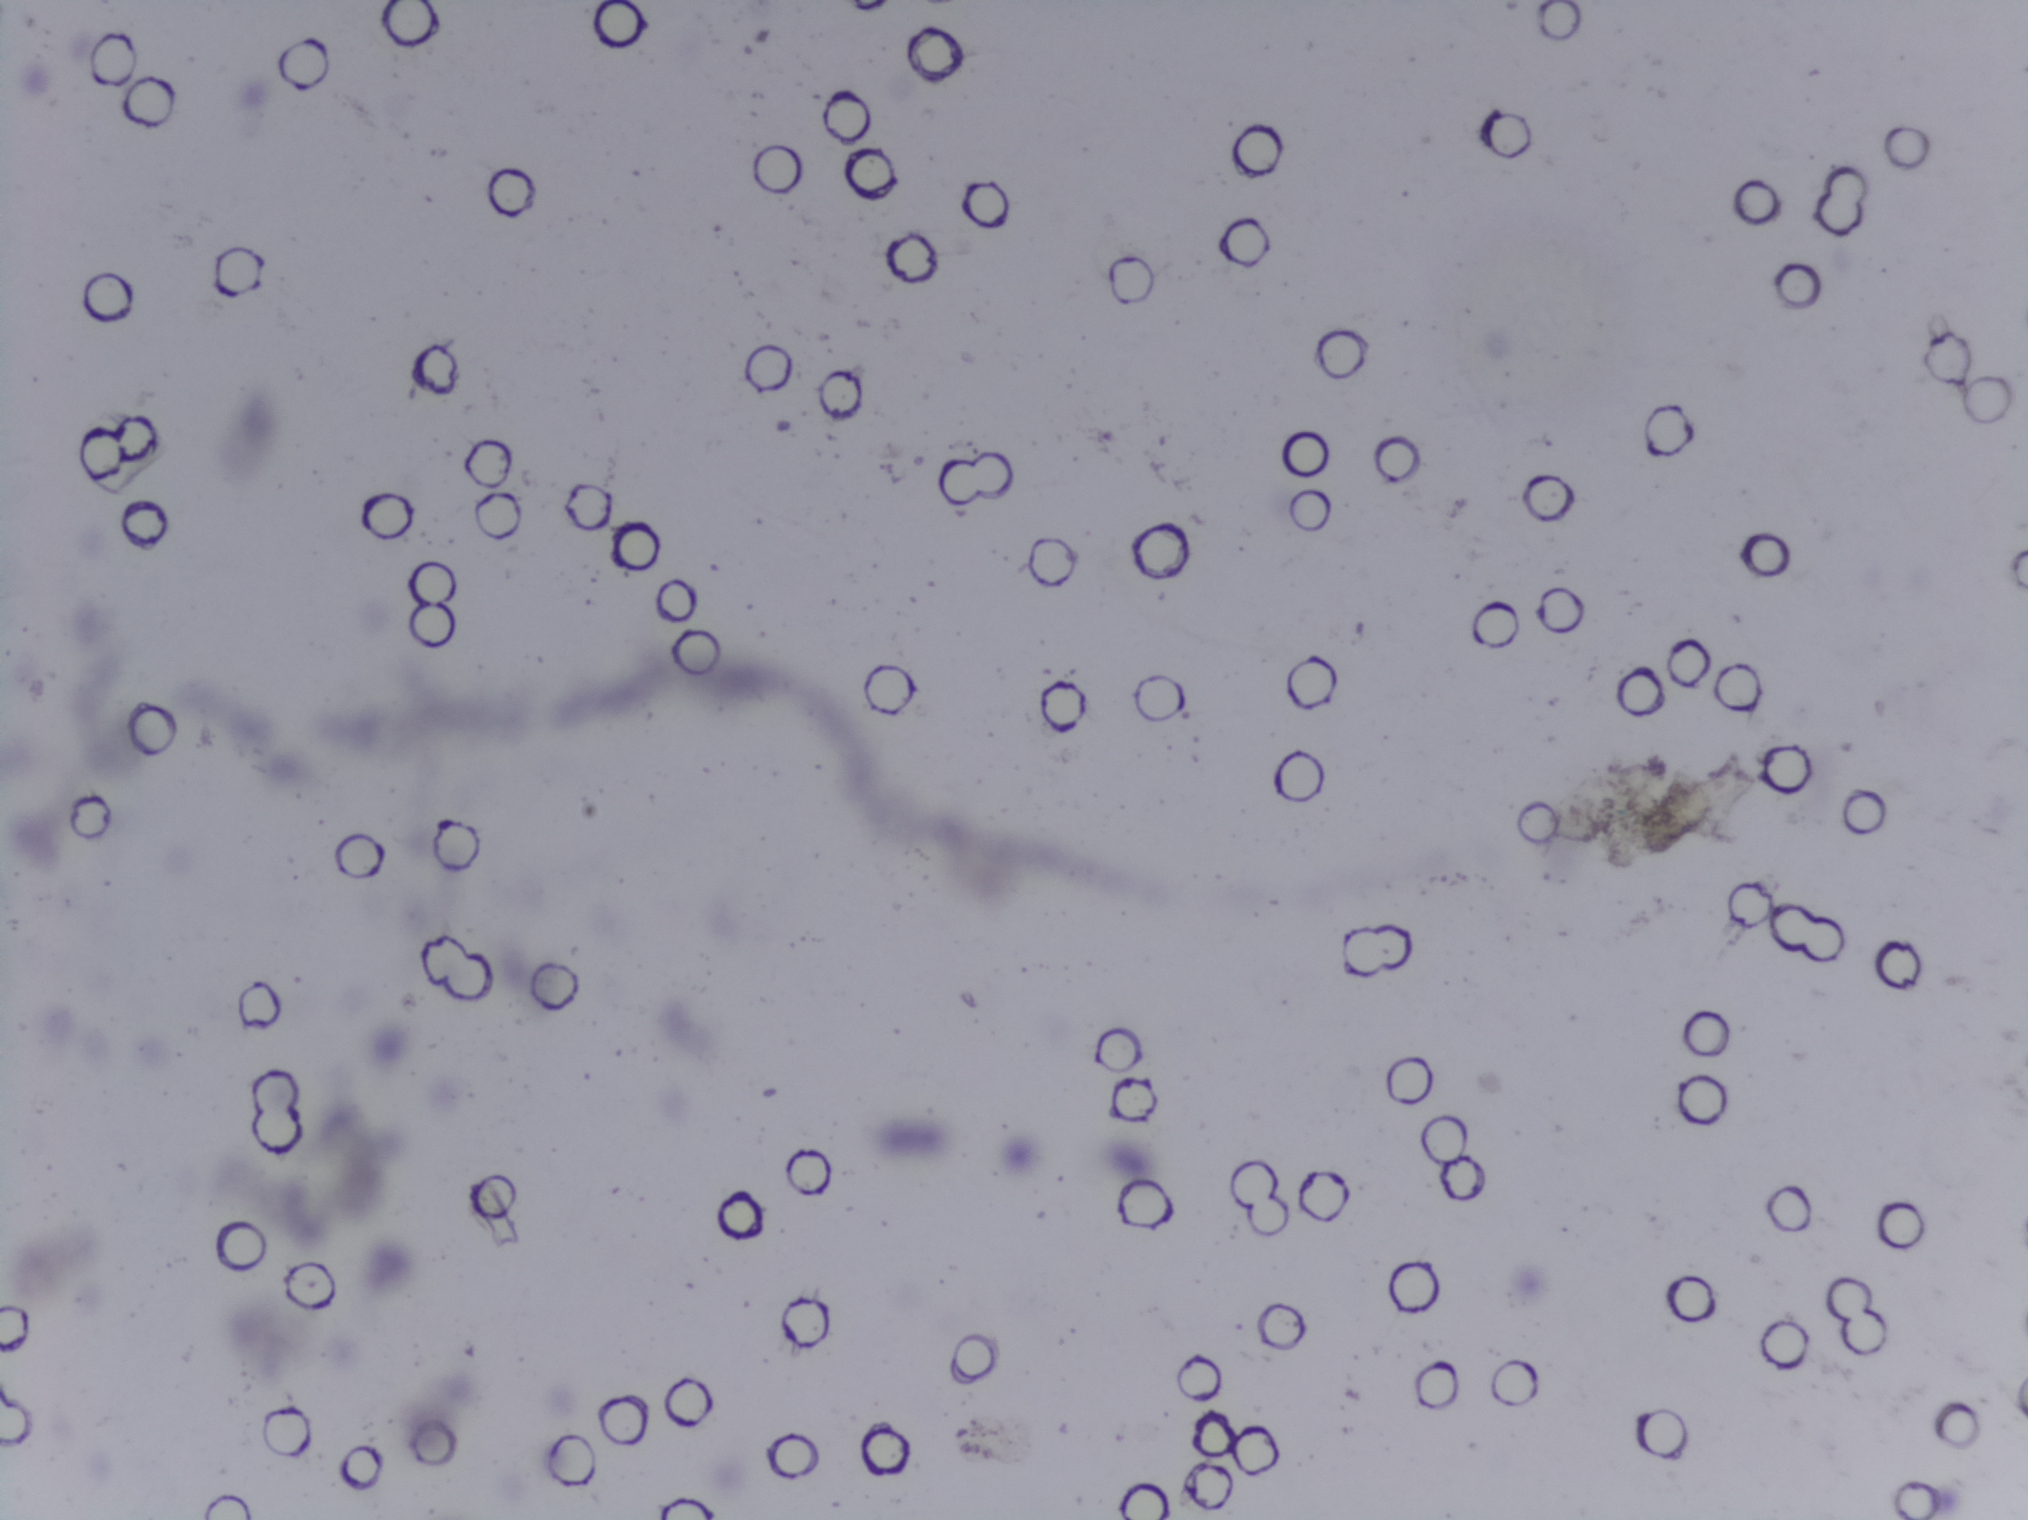
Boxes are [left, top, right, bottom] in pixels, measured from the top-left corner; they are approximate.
No area of this image was outlined as a Schistosoma egg.
One field of view of a urine filter membrane, 4× objective, 2028 × 1520 pixels. The field of view is about 1.5 mm × 1.1 mm.